Urine filtration membrane under a 4× objective, photographed by an automated digital microscope.
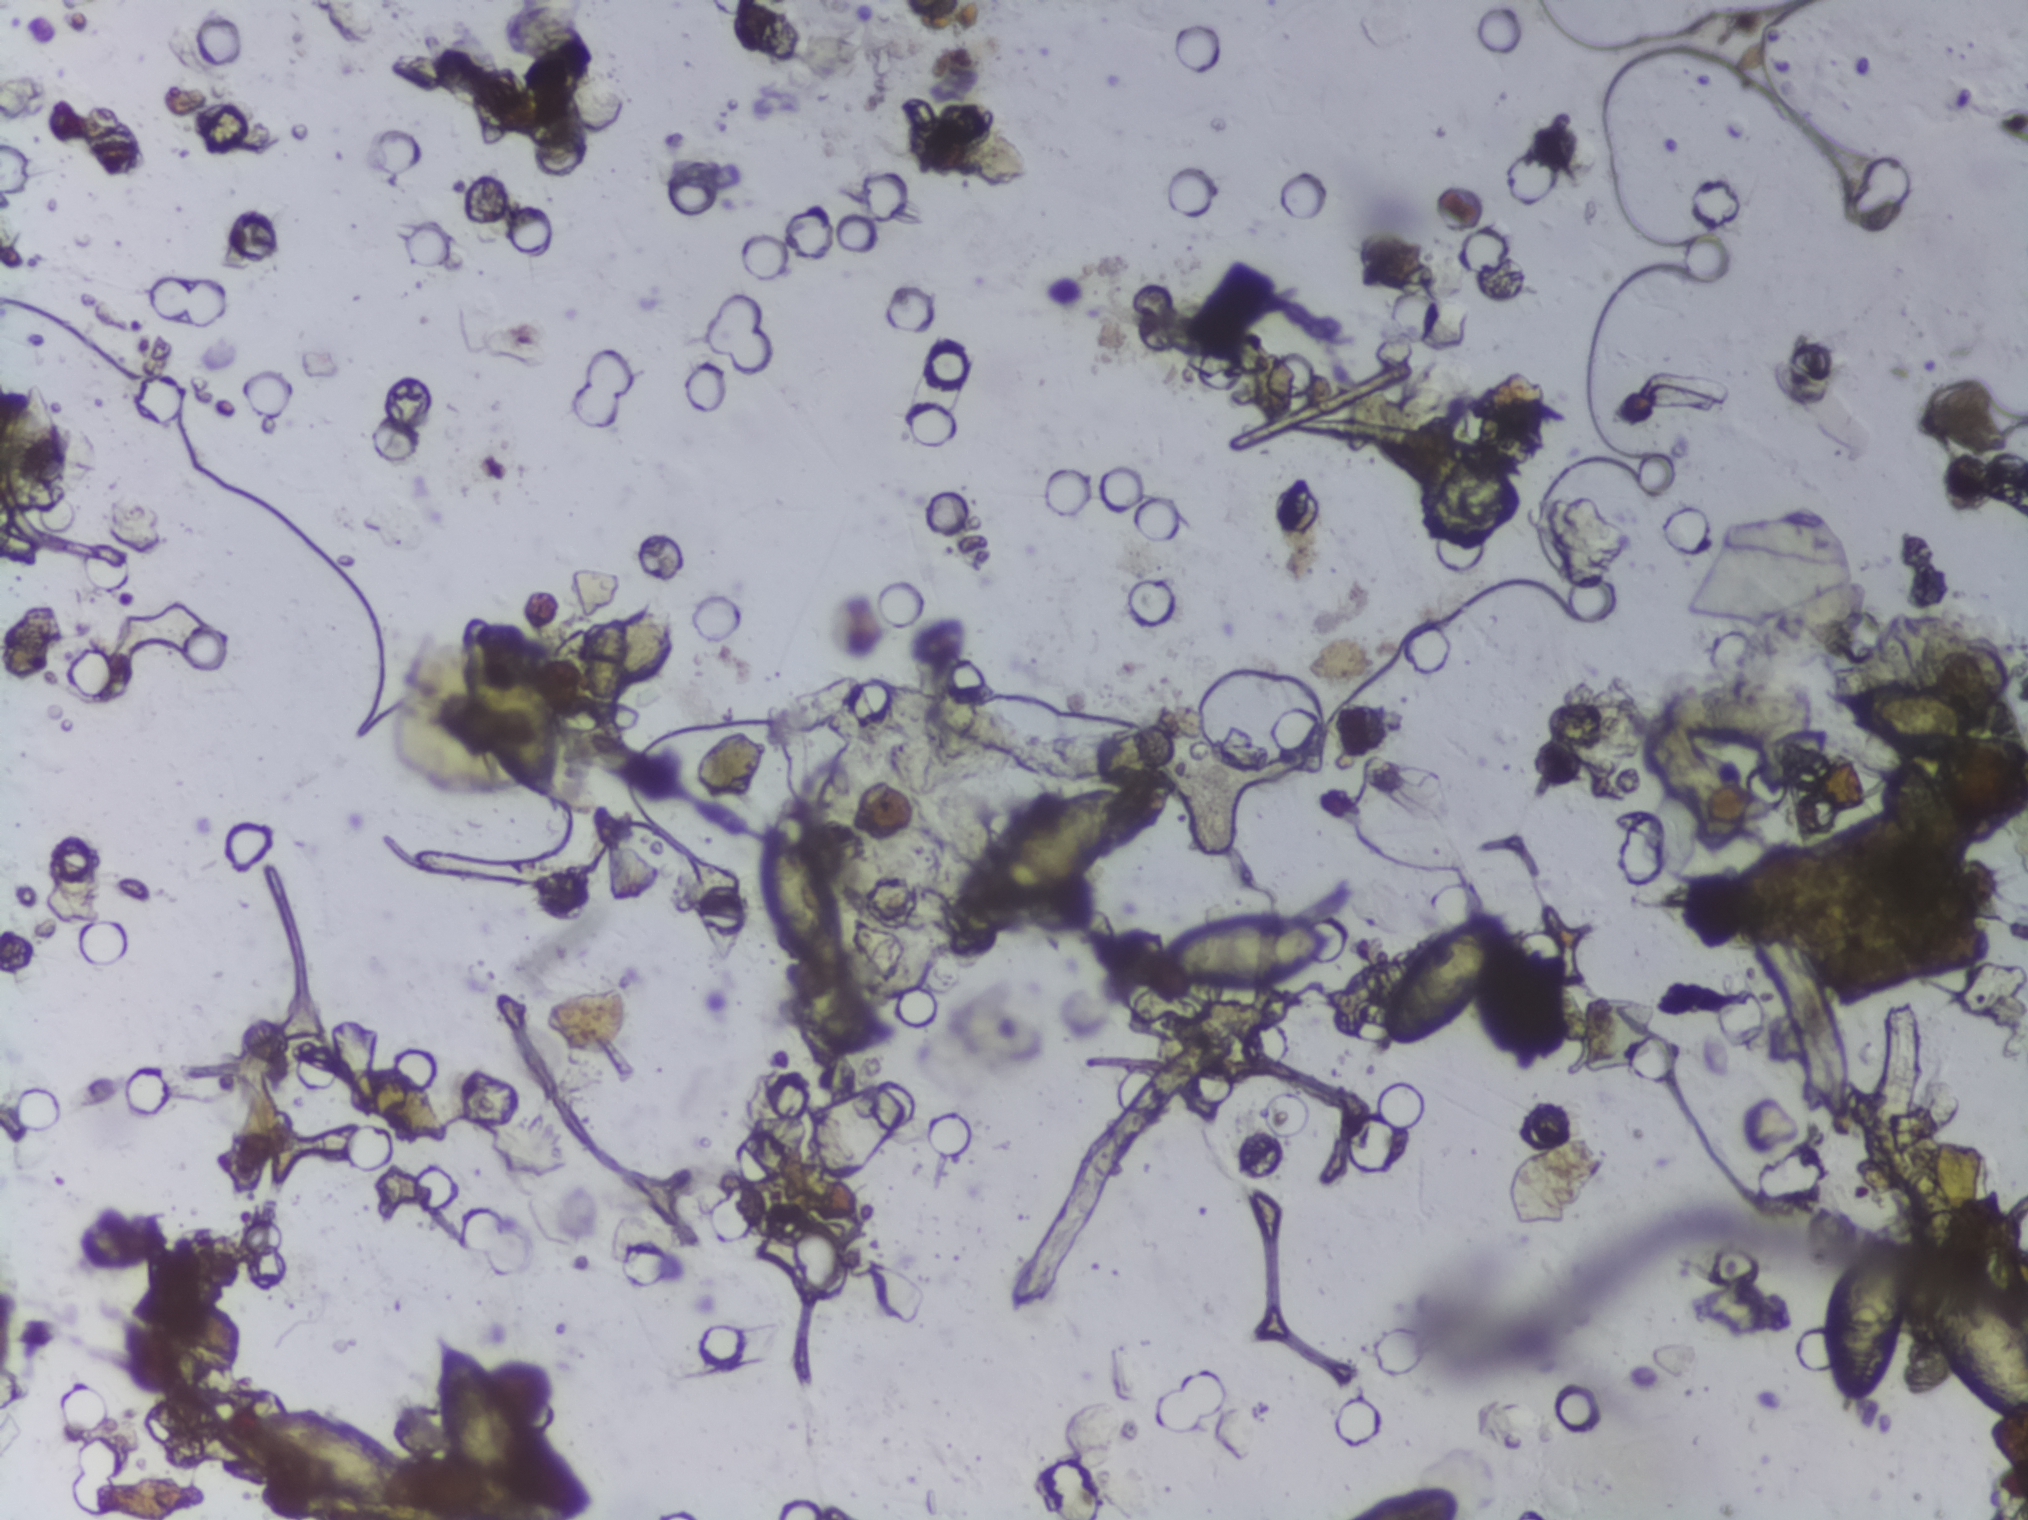
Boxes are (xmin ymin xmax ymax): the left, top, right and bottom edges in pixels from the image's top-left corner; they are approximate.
Seven areas of this image are outlined as Schistosoma eggs, from left to right: (xmin=426 ymin=1328 xmax=548 ymax=1519) (reaching the bottom edge of the frame); (xmin=443 ymin=608 xmax=564 ymax=806); (xmin=754 ymin=816 xmax=849 ymax=999); (xmin=950 ymin=780 xmax=1136 ymax=923); (xmin=1139 ymin=906 xmax=1328 ymax=995); (xmin=1376 ymin=912 xmax=1507 ymax=1048); (xmin=1821 ymin=1224 xmax=2027 ymax=1426) (reaching the right edge of the frame). An outlined area can hold more than one egg.